One field of view of a urine filter membrane, 4× objective, 2028 × 1520 pixels.
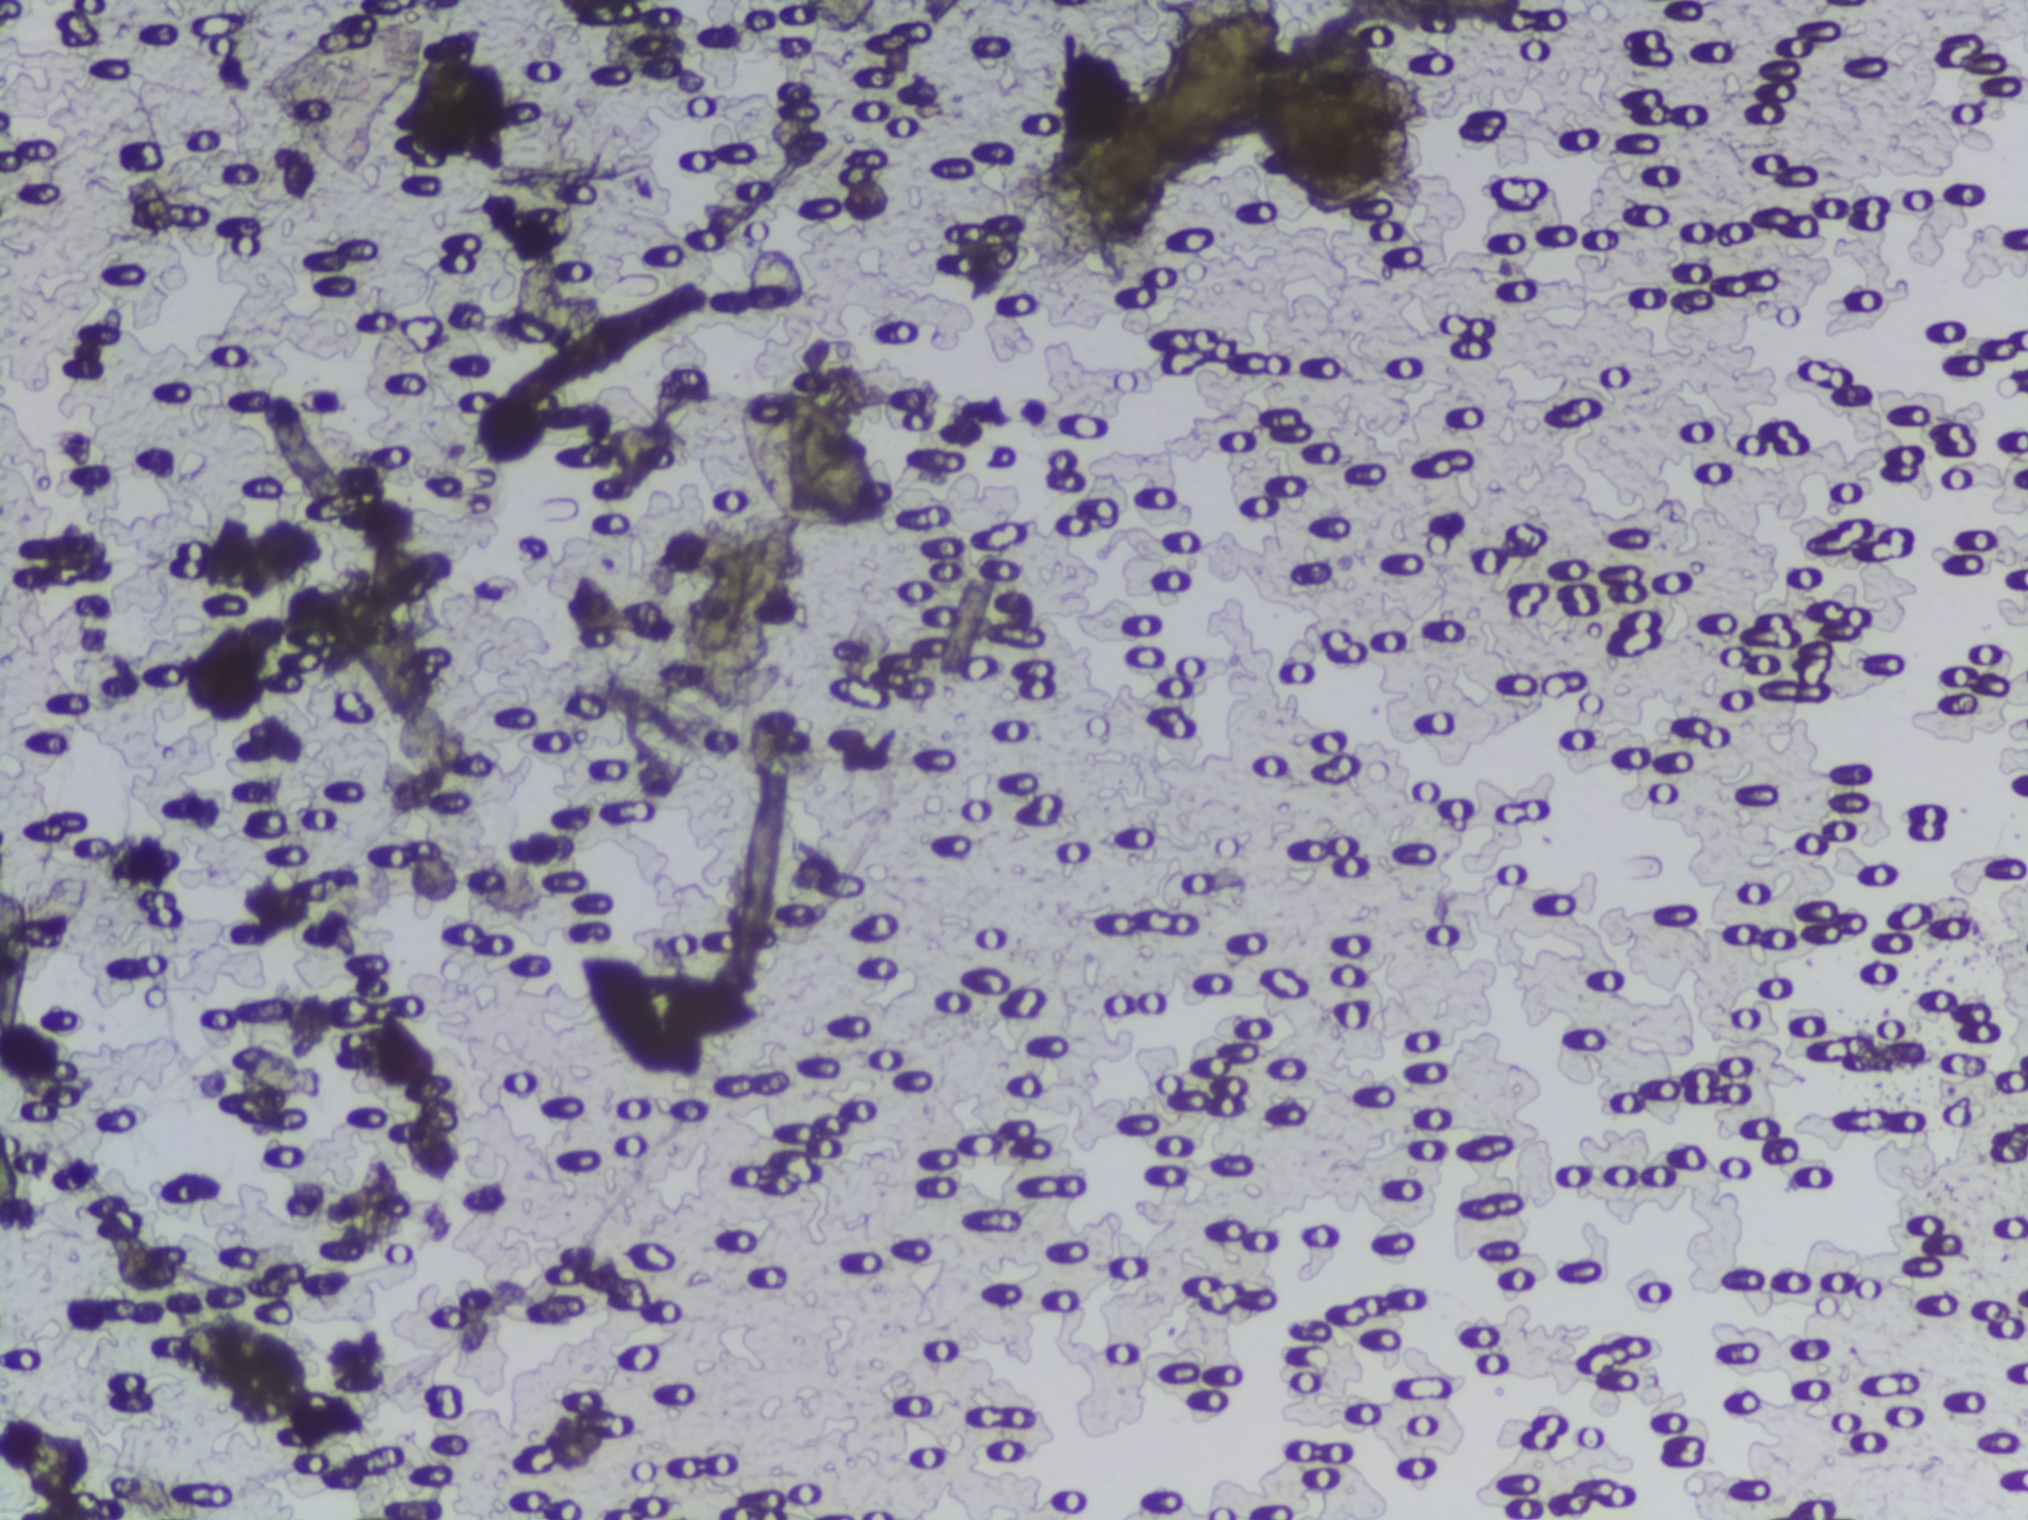
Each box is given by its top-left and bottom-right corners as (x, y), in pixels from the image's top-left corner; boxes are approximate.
Schistosoma eggs, outlined areas: top-left (734, 376), bottom-right (883, 543); top-left (1050, 1), bottom-right (1291, 249). An outlined area can hold more than one egg.